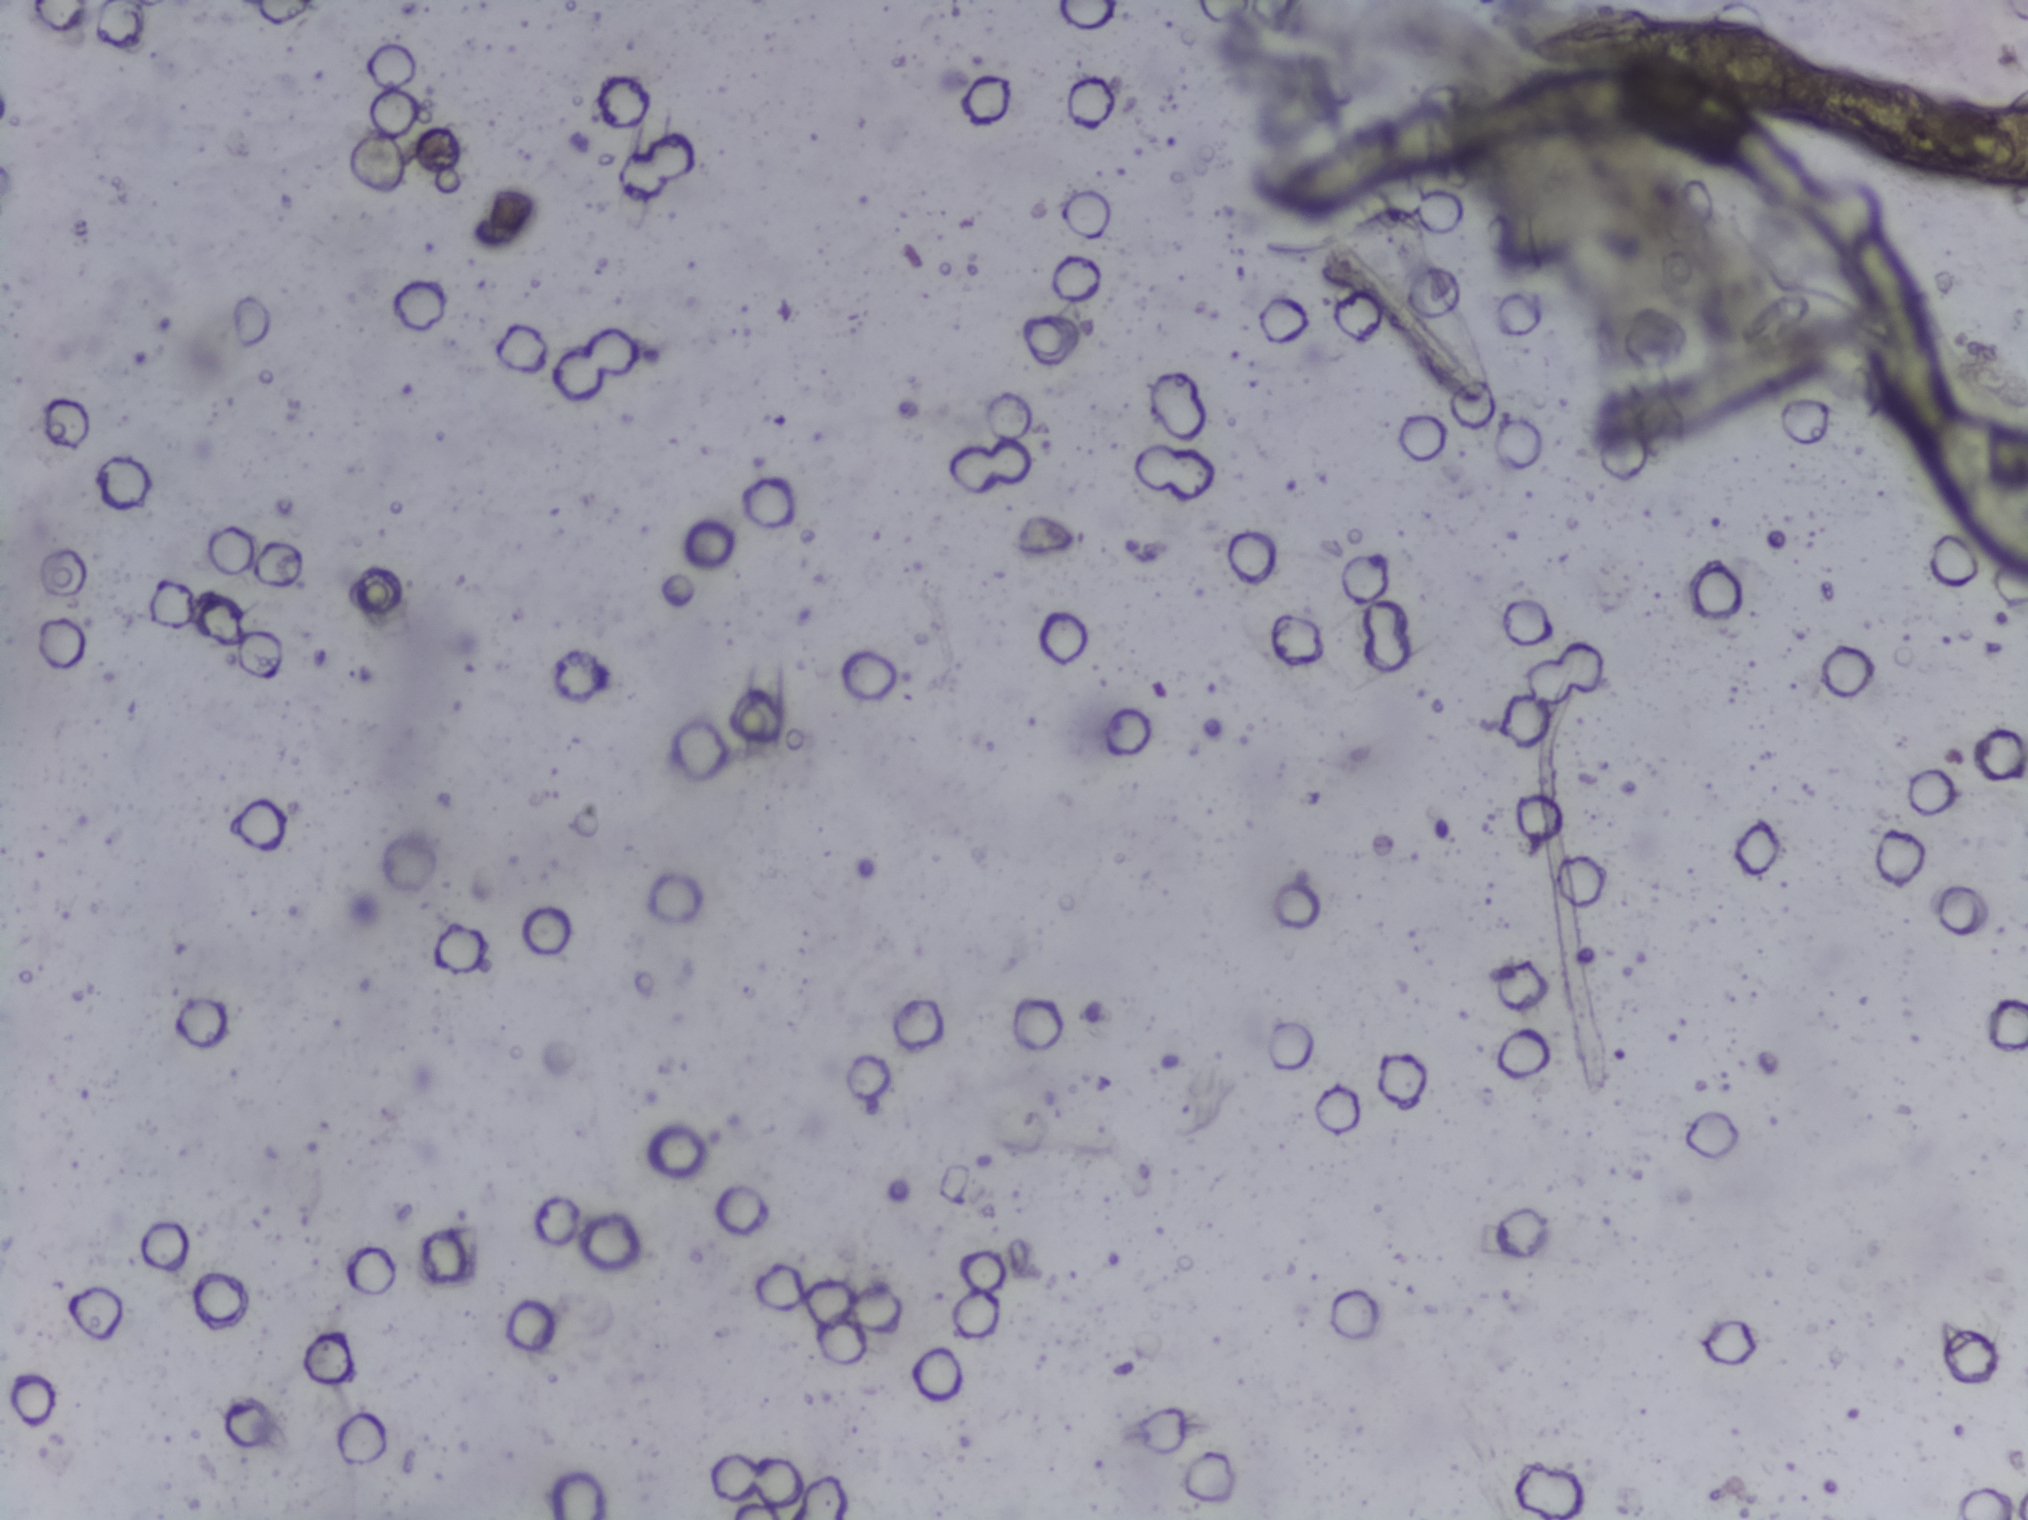
Urine filtration membrane under a 4× objective, photographed by an automated digital microscope.
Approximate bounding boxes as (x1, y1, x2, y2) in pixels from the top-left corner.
No Schistosoma egg is outlined in this image's expert annotation.